One field of view of a urine filter membrane, 4× objective, 2028 × 1520 pixels.
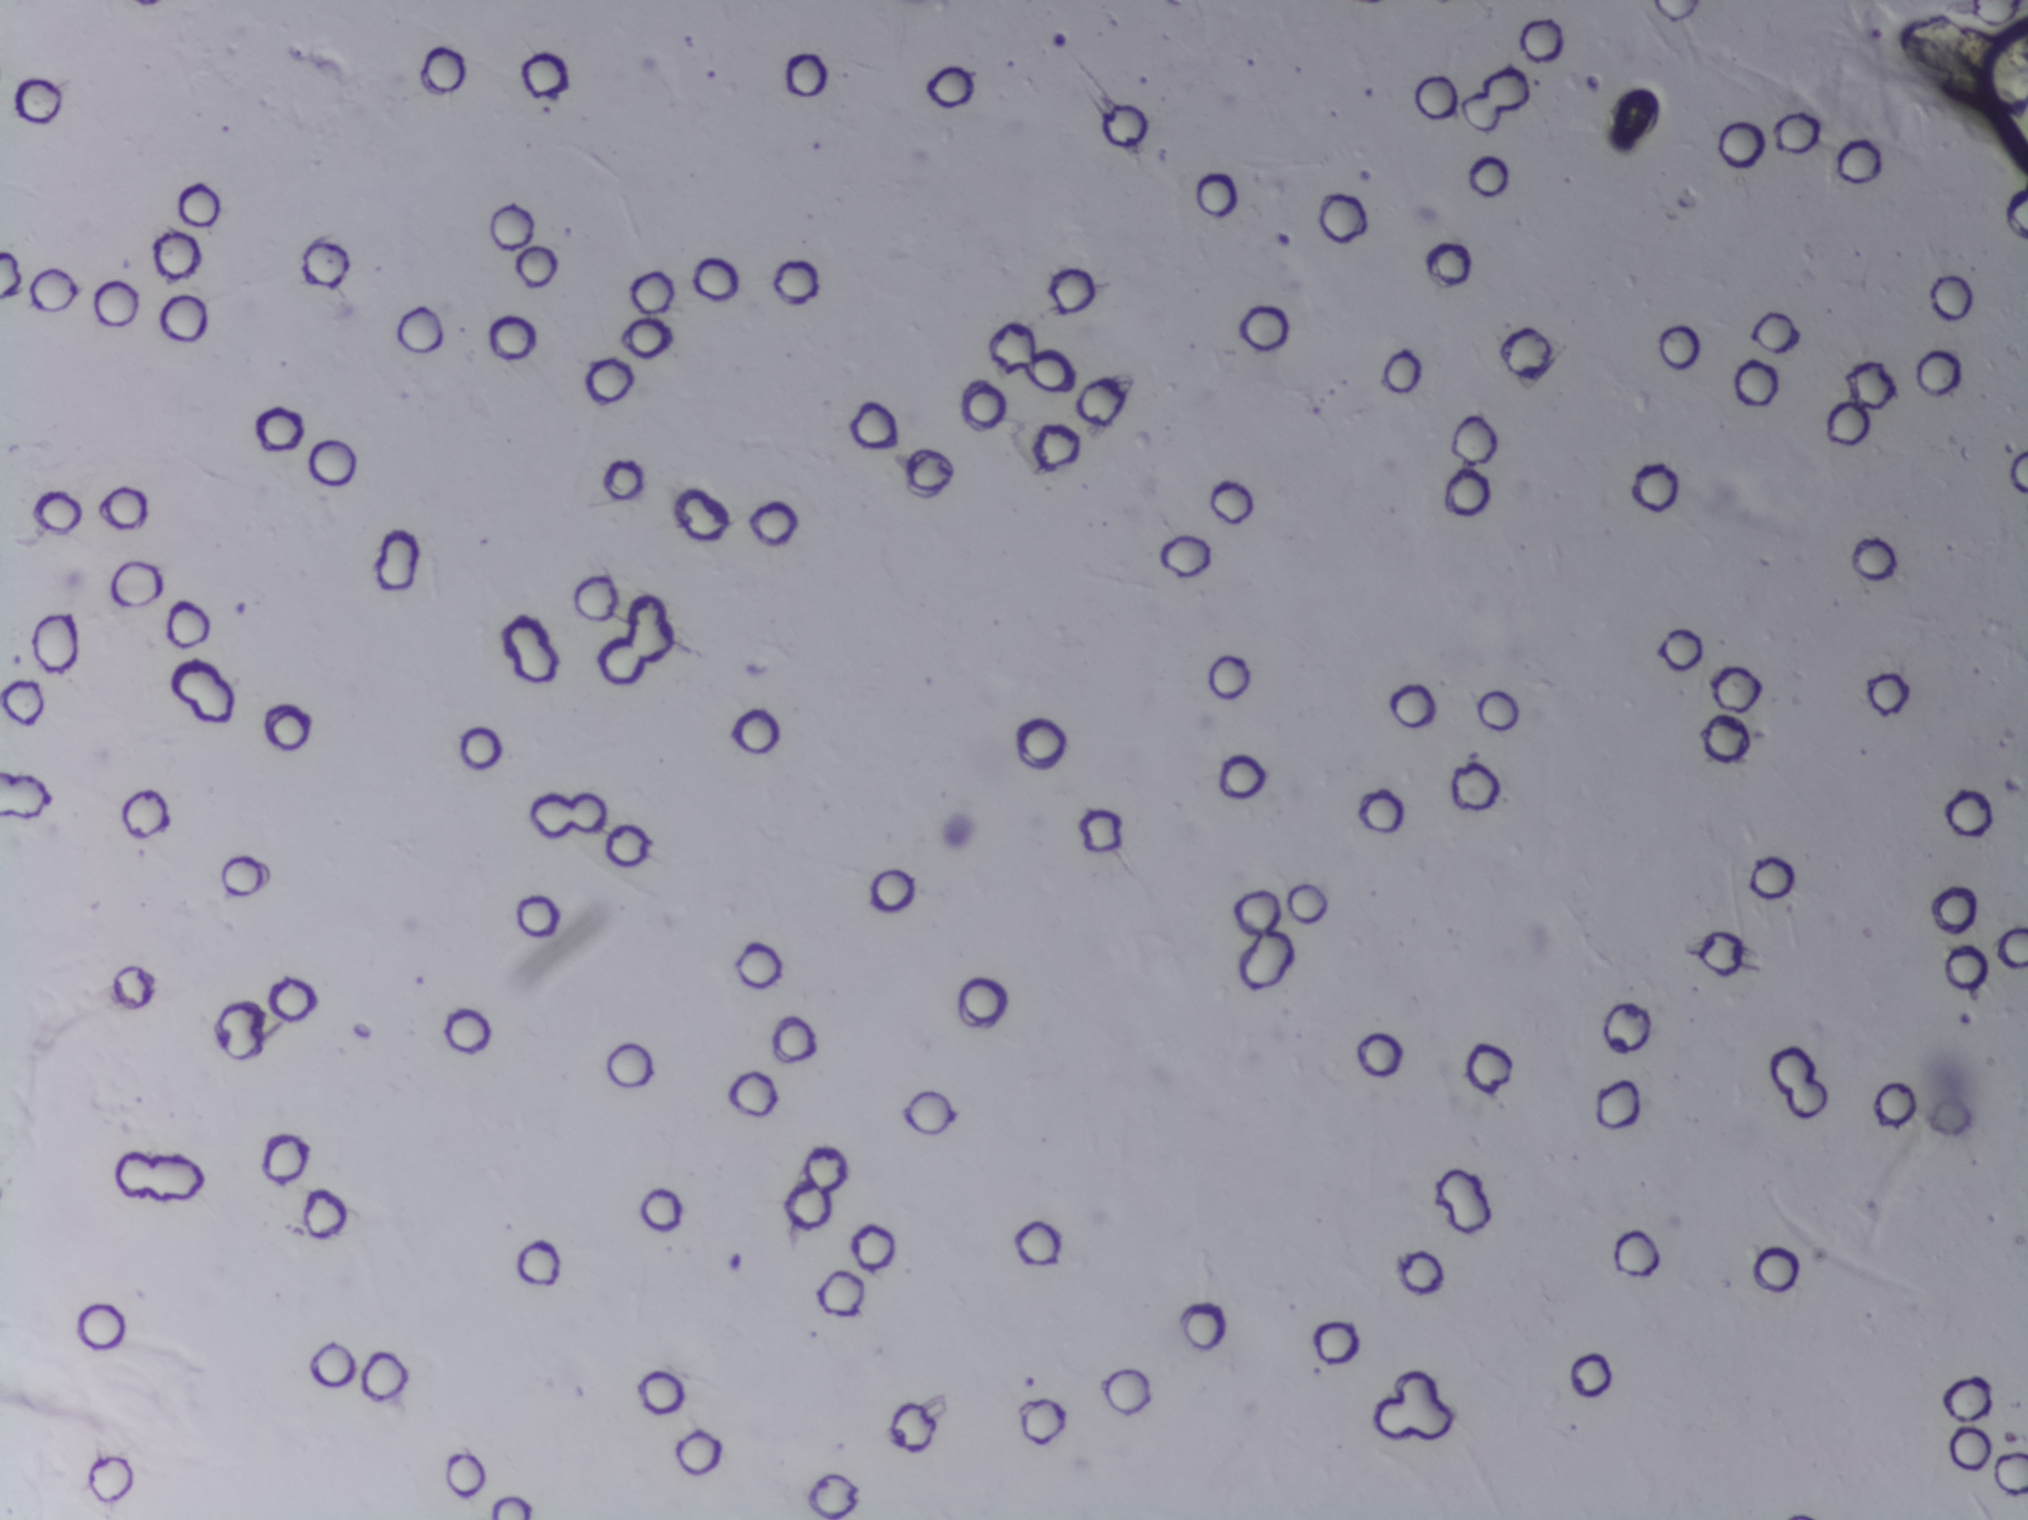
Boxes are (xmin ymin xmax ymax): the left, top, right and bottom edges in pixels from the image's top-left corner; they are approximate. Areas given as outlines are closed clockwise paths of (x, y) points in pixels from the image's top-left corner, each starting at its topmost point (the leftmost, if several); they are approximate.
Schistosoma eggs: none outlined.